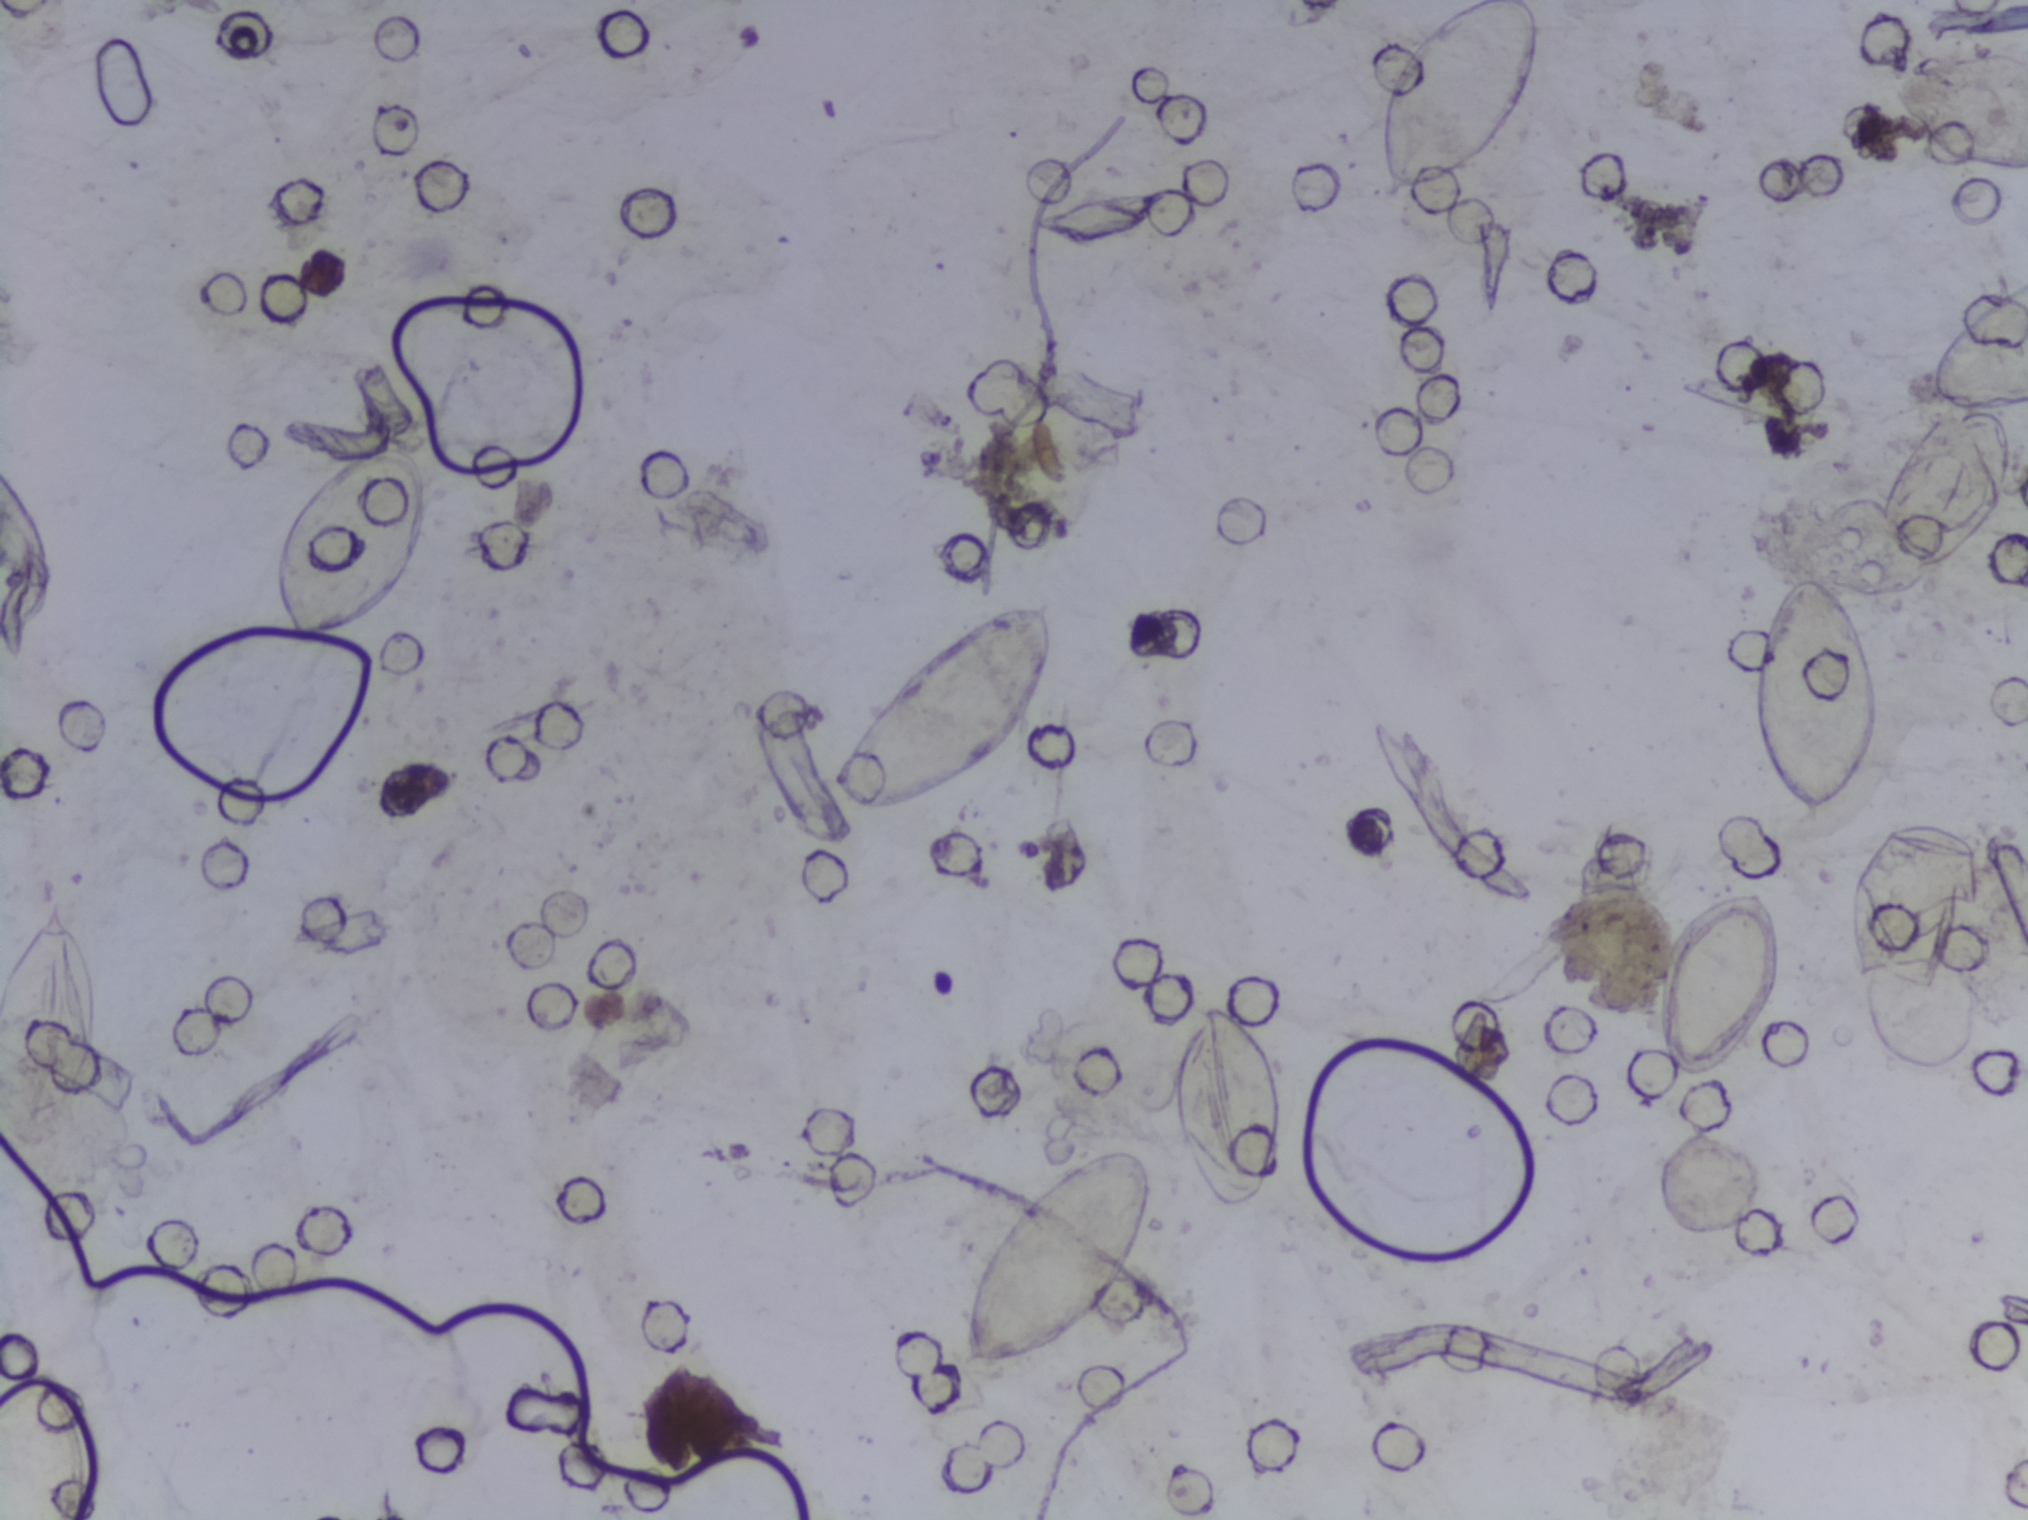
One field of view of a urine filter membrane, 4× objective, 2028 × 1520 pixels.
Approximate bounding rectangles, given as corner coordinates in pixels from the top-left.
Schistosoma eggs are outlined in 12 areas of this image, listed from left to right: (x1=0, y1=903, x2=100, y2=1155) (reaching the left edge of the frame); (x1=0, y1=1369, x2=90, y2=1519) (reaching the left and bottom edges of the frame); (x1=275, y1=441, x2=429, y2=645); (x1=831, y1=600, x2=1053, y2=810); (x1=964, y1=1145, x2=1155, y2=1370); (x1=1172, y1=1004, x2=1285, y2=1217); (x1=1374, y1=0, x2=1541, y2=212) (reaching the top edge of the frame); (x1=1657, y1=889, x2=1783, y2=1079); (x1=1757, y1=574, x2=1885, y2=828); (x1=1849, y1=823, x2=1978, y2=982); (x1=1878, y1=275, x2=2027, y2=581) (reaching the right edge of the frame); (x1=1886, y1=55, x2=2027, y2=166) (reaching the right edge of the frame). Eggs that touch can end up inside the same outlined area. Any one outlined egg may, rarely, be S. mansoni rather than S. haematobium.